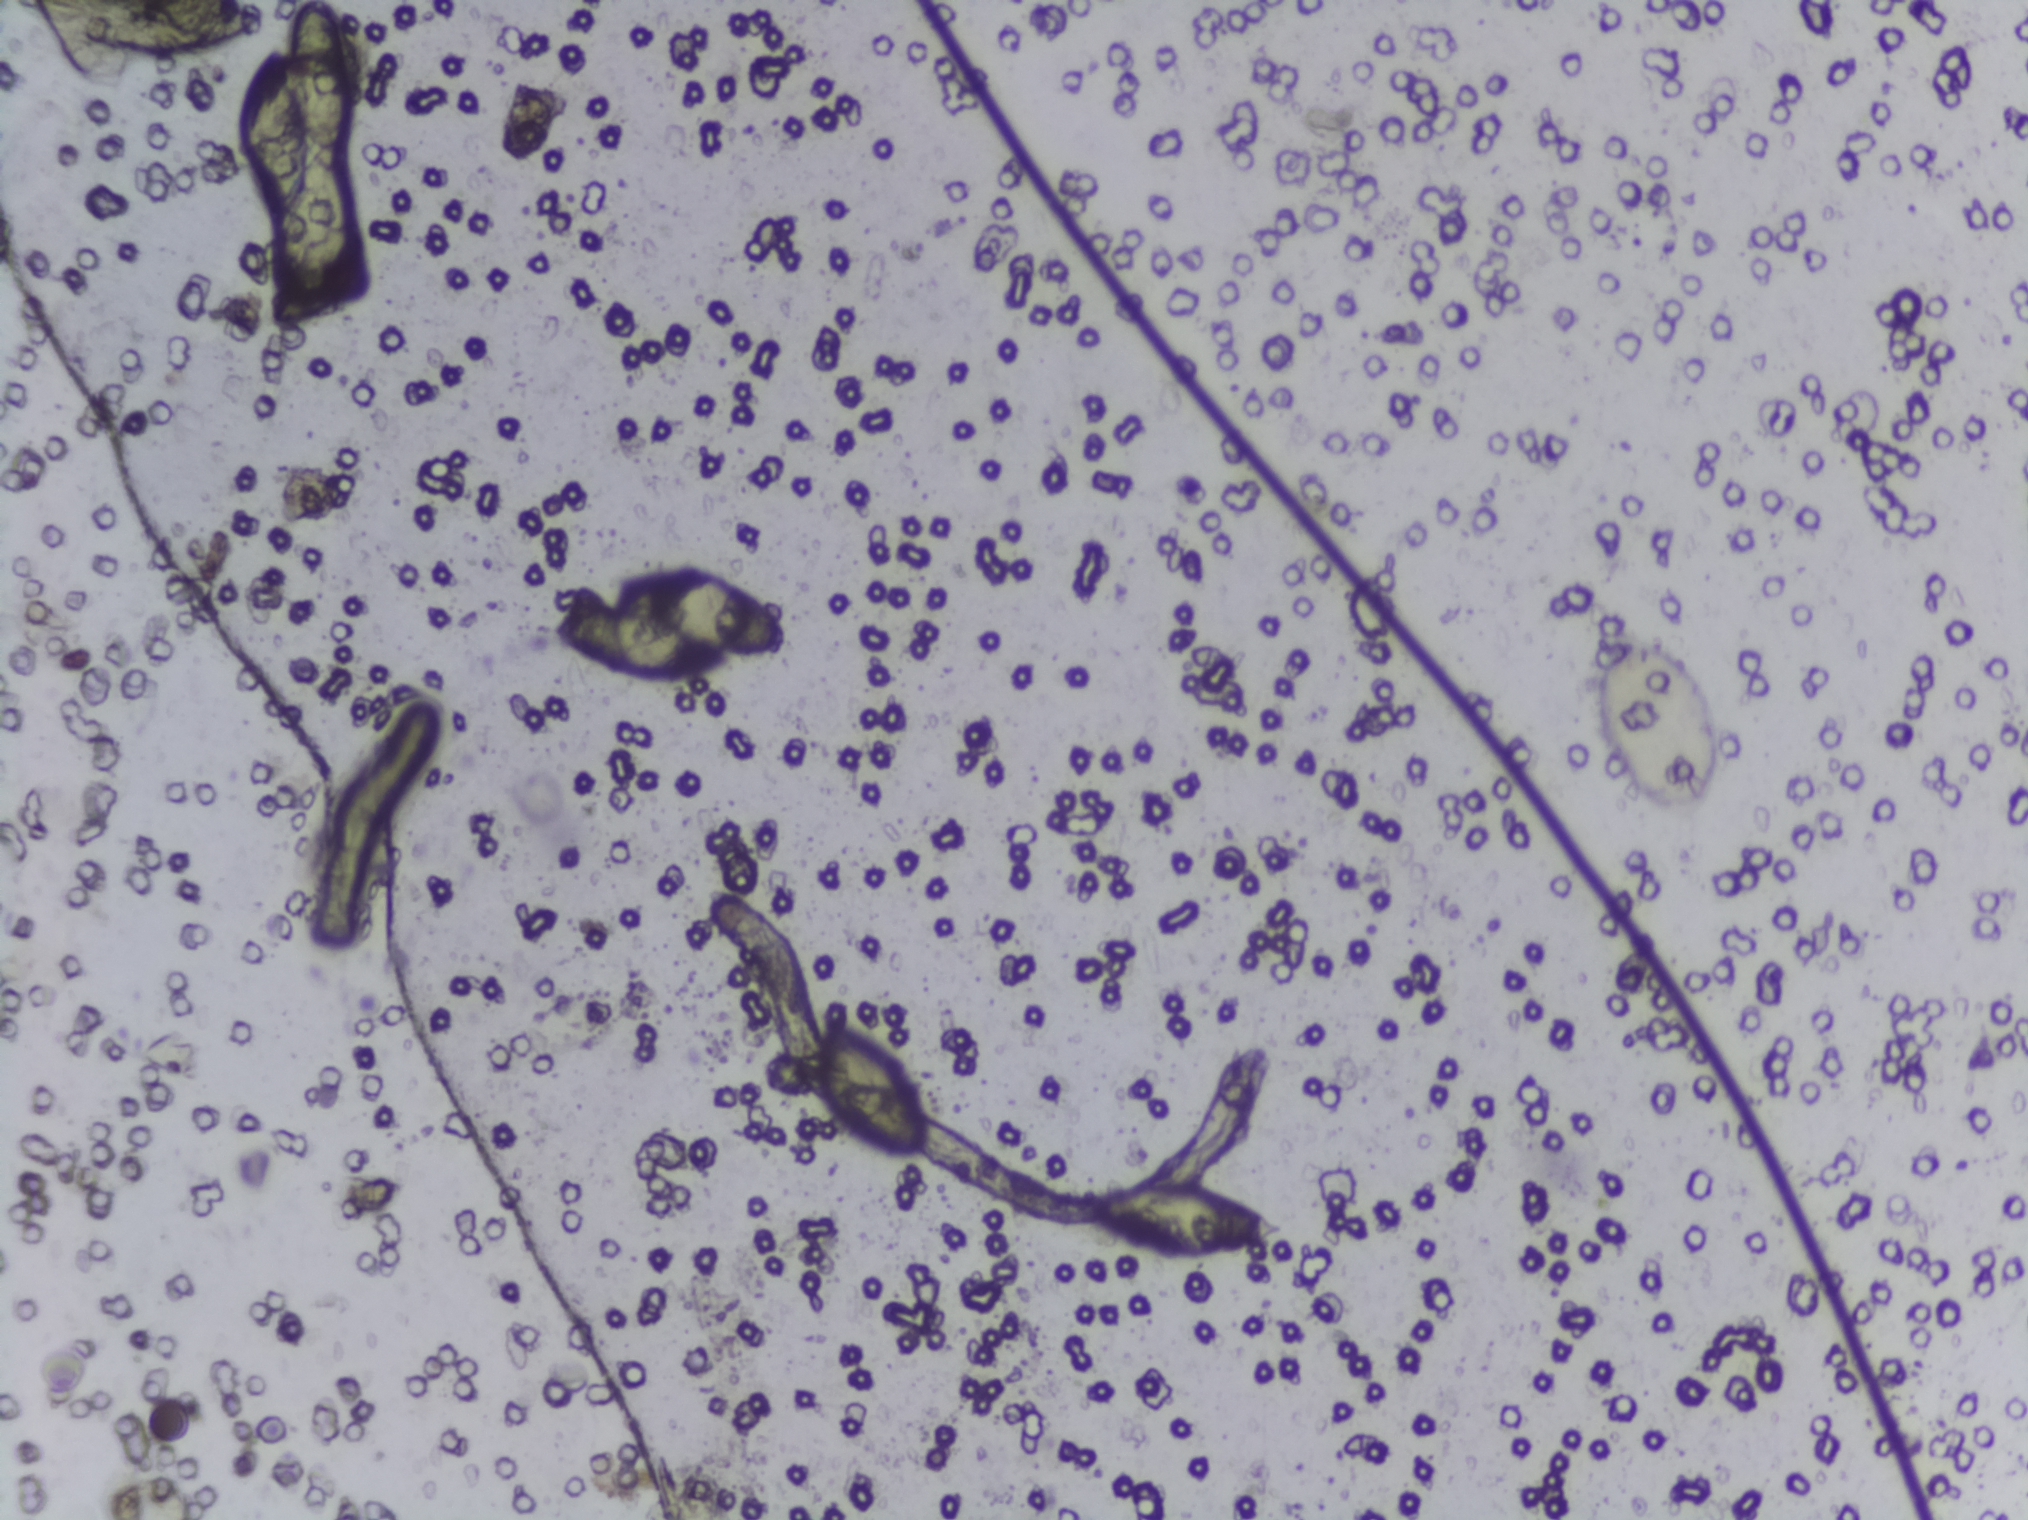
Photomicrograph of a urine filtration membrane, 4× objective.
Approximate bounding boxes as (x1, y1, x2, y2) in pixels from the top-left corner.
The expert annotation outlines Schistosoma eggs at (239, 0, 355, 312) (reaching the top edge of the frame); (545, 565, 788, 689); (814, 1025, 926, 1157); (1087, 1183, 1283, 1265); (1594, 630, 1713, 819) (left to right). Marked pixels, not the boxes around them: about 2.7% of the image. An outlined area can hold more than one egg.